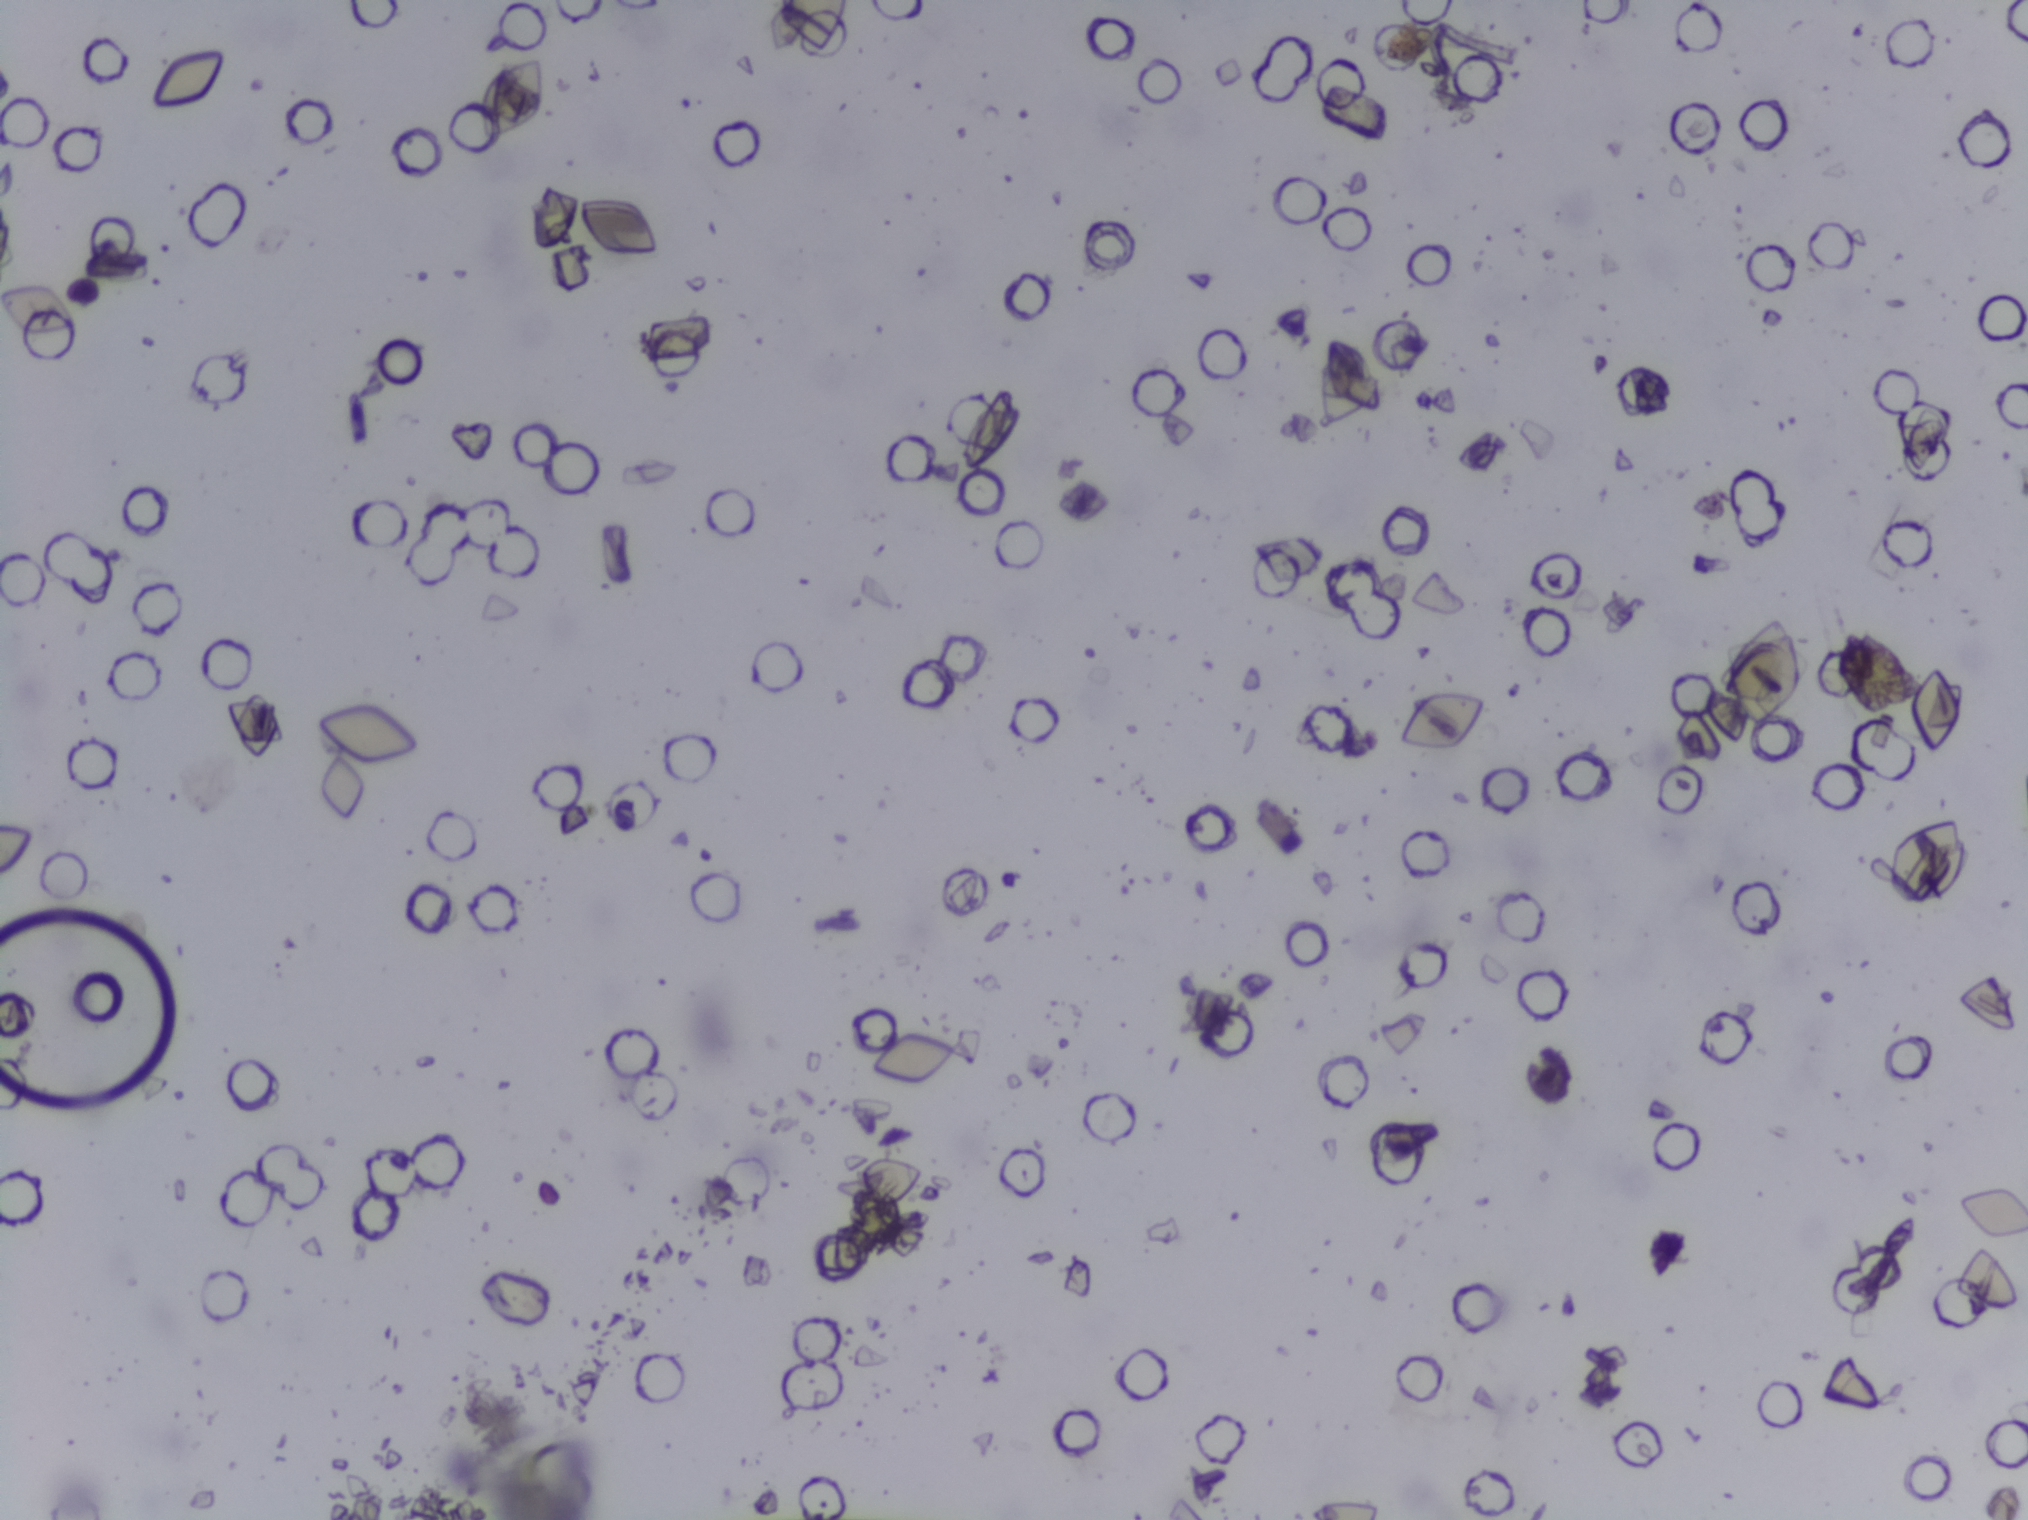
Urine filtration membrane under a 4× objective, photographed by an automated digital microscope.
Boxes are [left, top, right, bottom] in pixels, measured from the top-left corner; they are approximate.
The expert annotation marks no Schistosoma egg in this field of view.